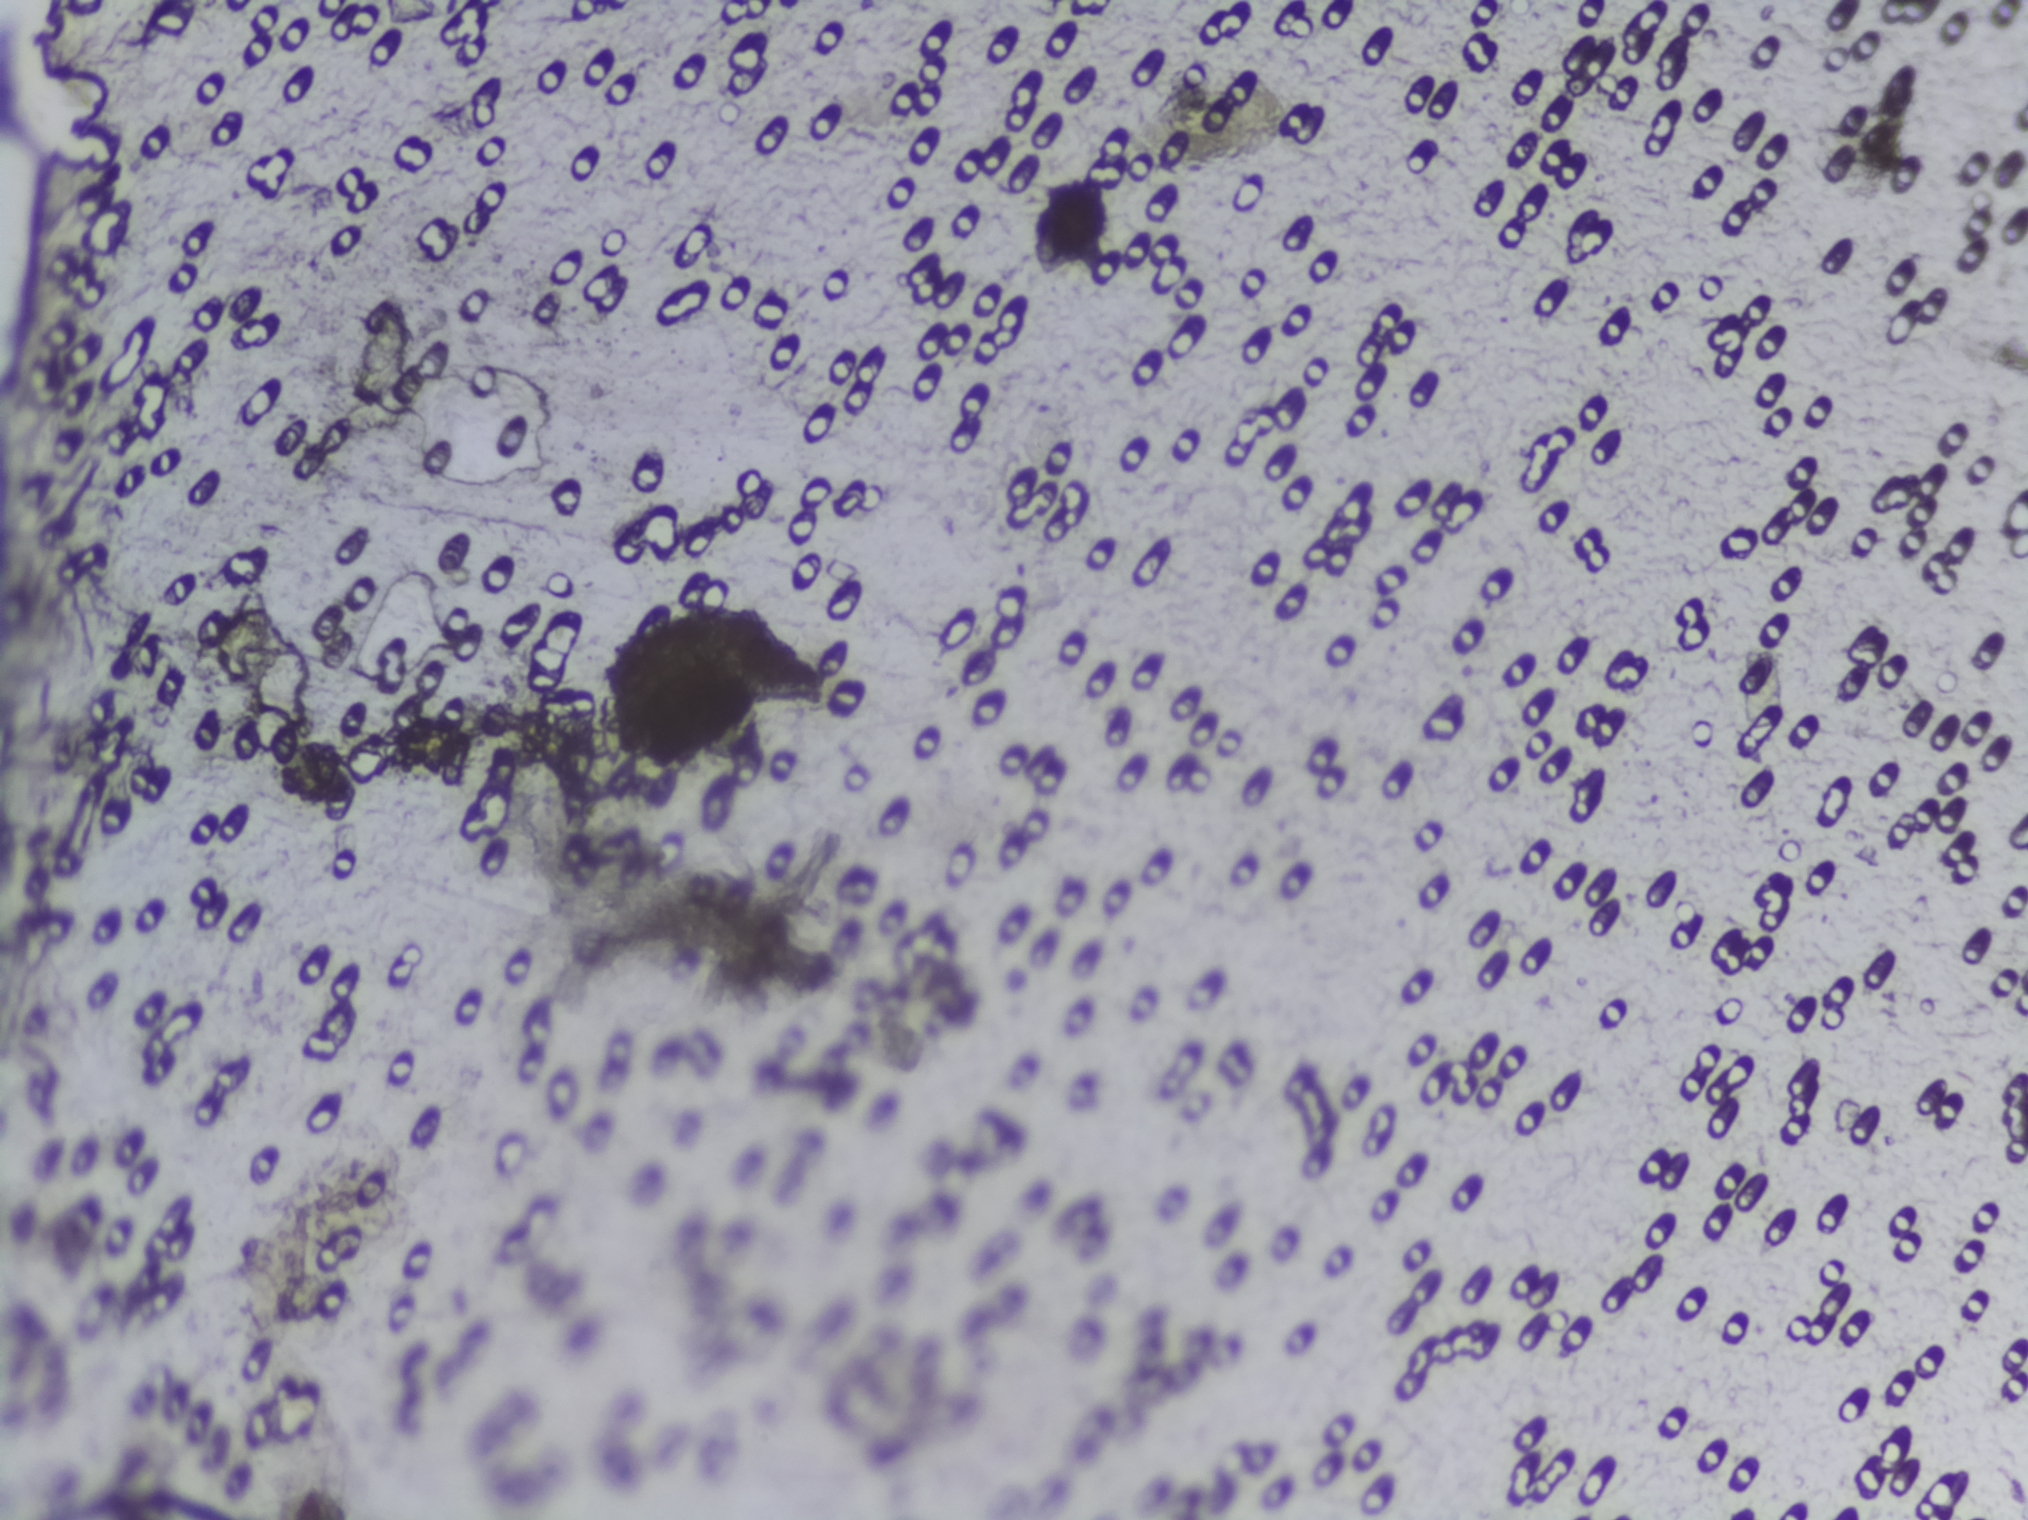
Urine filtration membrane under a 4× objective, photographed by an automated digital microscope. The image covers about 1.5 × 1.1 mm of the membrane.
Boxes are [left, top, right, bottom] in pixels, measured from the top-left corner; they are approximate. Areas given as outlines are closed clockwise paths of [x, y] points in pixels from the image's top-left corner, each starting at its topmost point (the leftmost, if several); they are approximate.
The expert annotation marks no Schistosoma egg in this field of view.